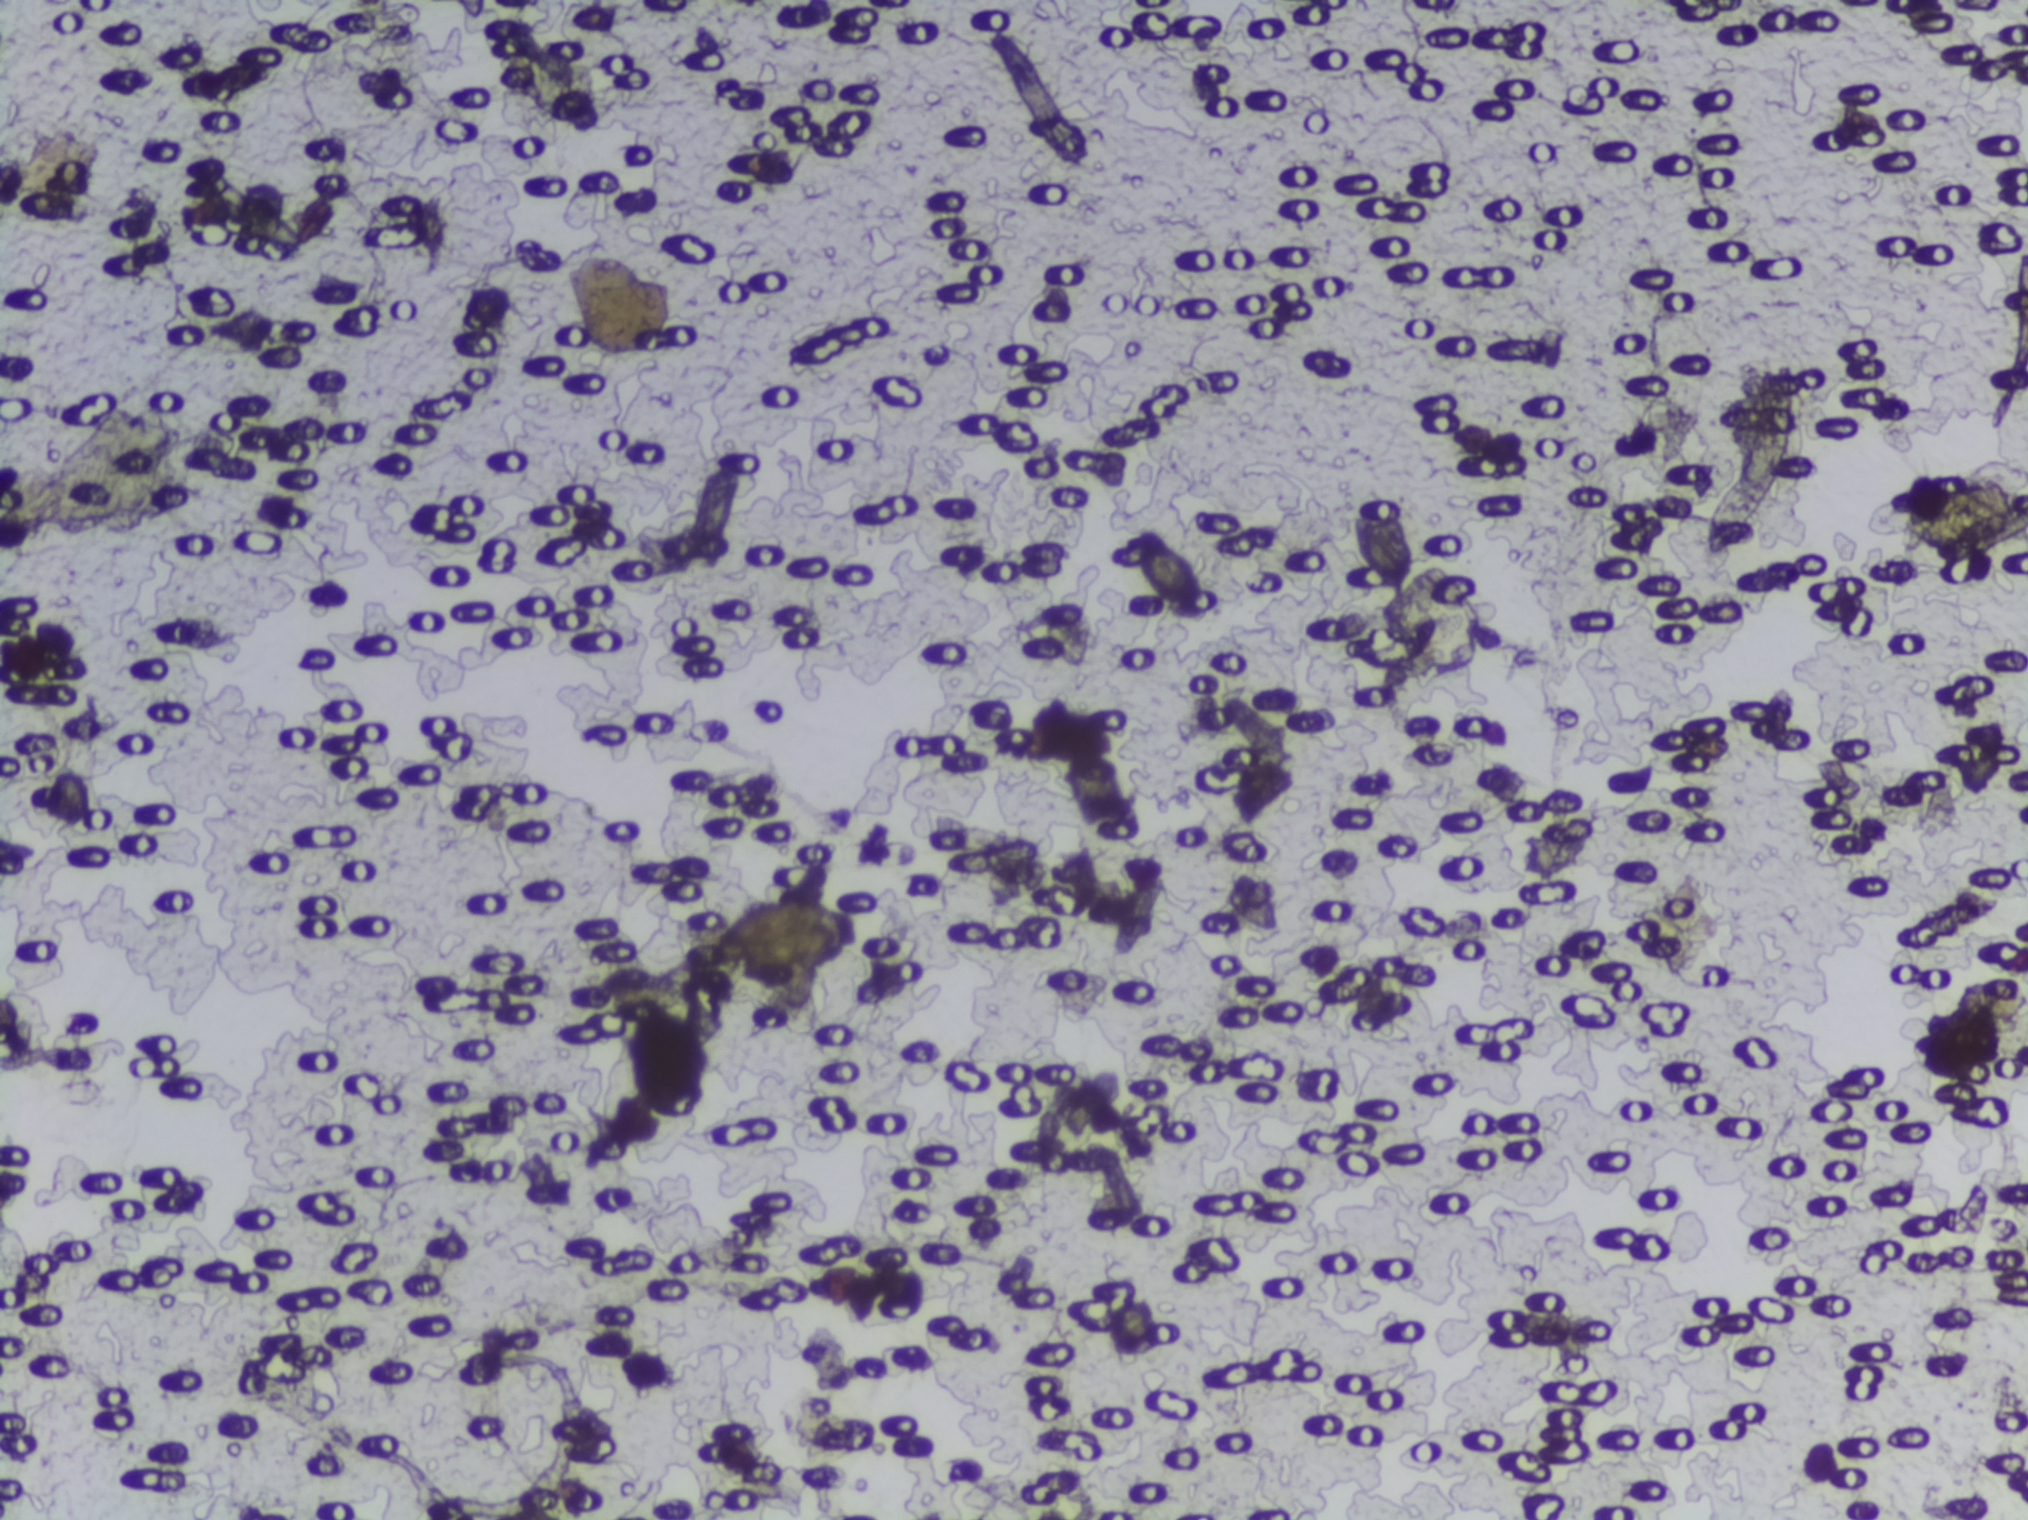
Urine filter membrane photographed through a 4× microscope objective.
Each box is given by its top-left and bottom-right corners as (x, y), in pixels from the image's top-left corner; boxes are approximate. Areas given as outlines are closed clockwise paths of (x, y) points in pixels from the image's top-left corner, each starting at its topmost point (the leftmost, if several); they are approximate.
No area of this image was outlined as a Schistosoma egg.